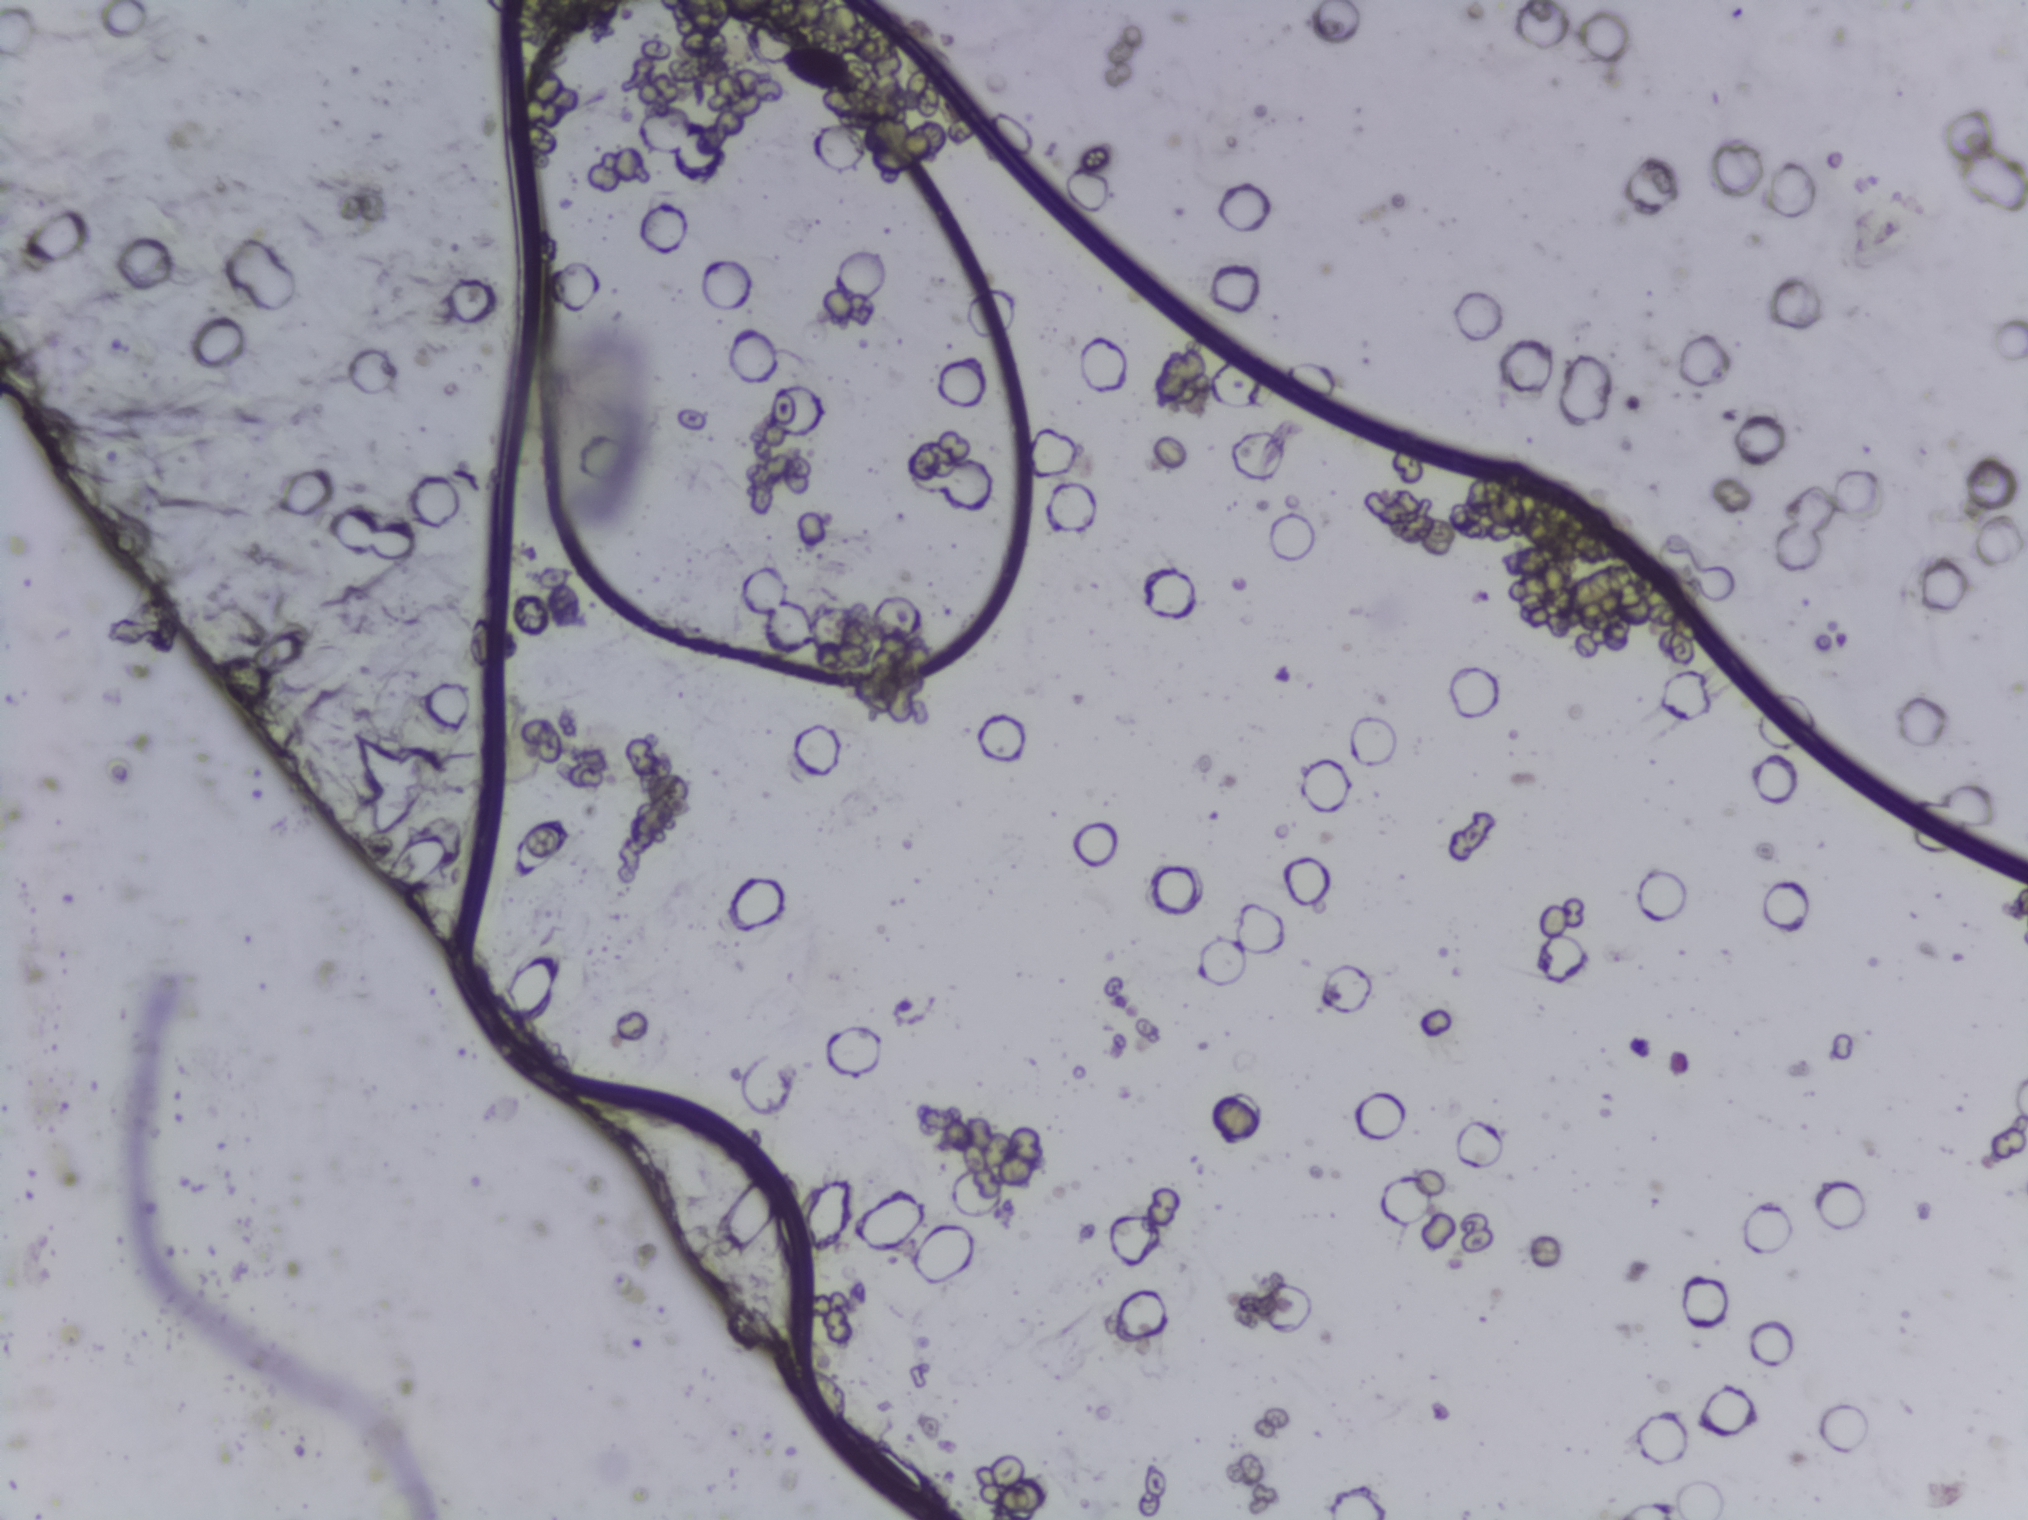
Microscope photograph (4× objective) of a membrane that a urine sample was filtered through. The field of view is about 1.5 mm × 1.1 mm.
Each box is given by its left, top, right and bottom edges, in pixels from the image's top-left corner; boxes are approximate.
The expert annotation marks no Schistosoma egg in this field of view.